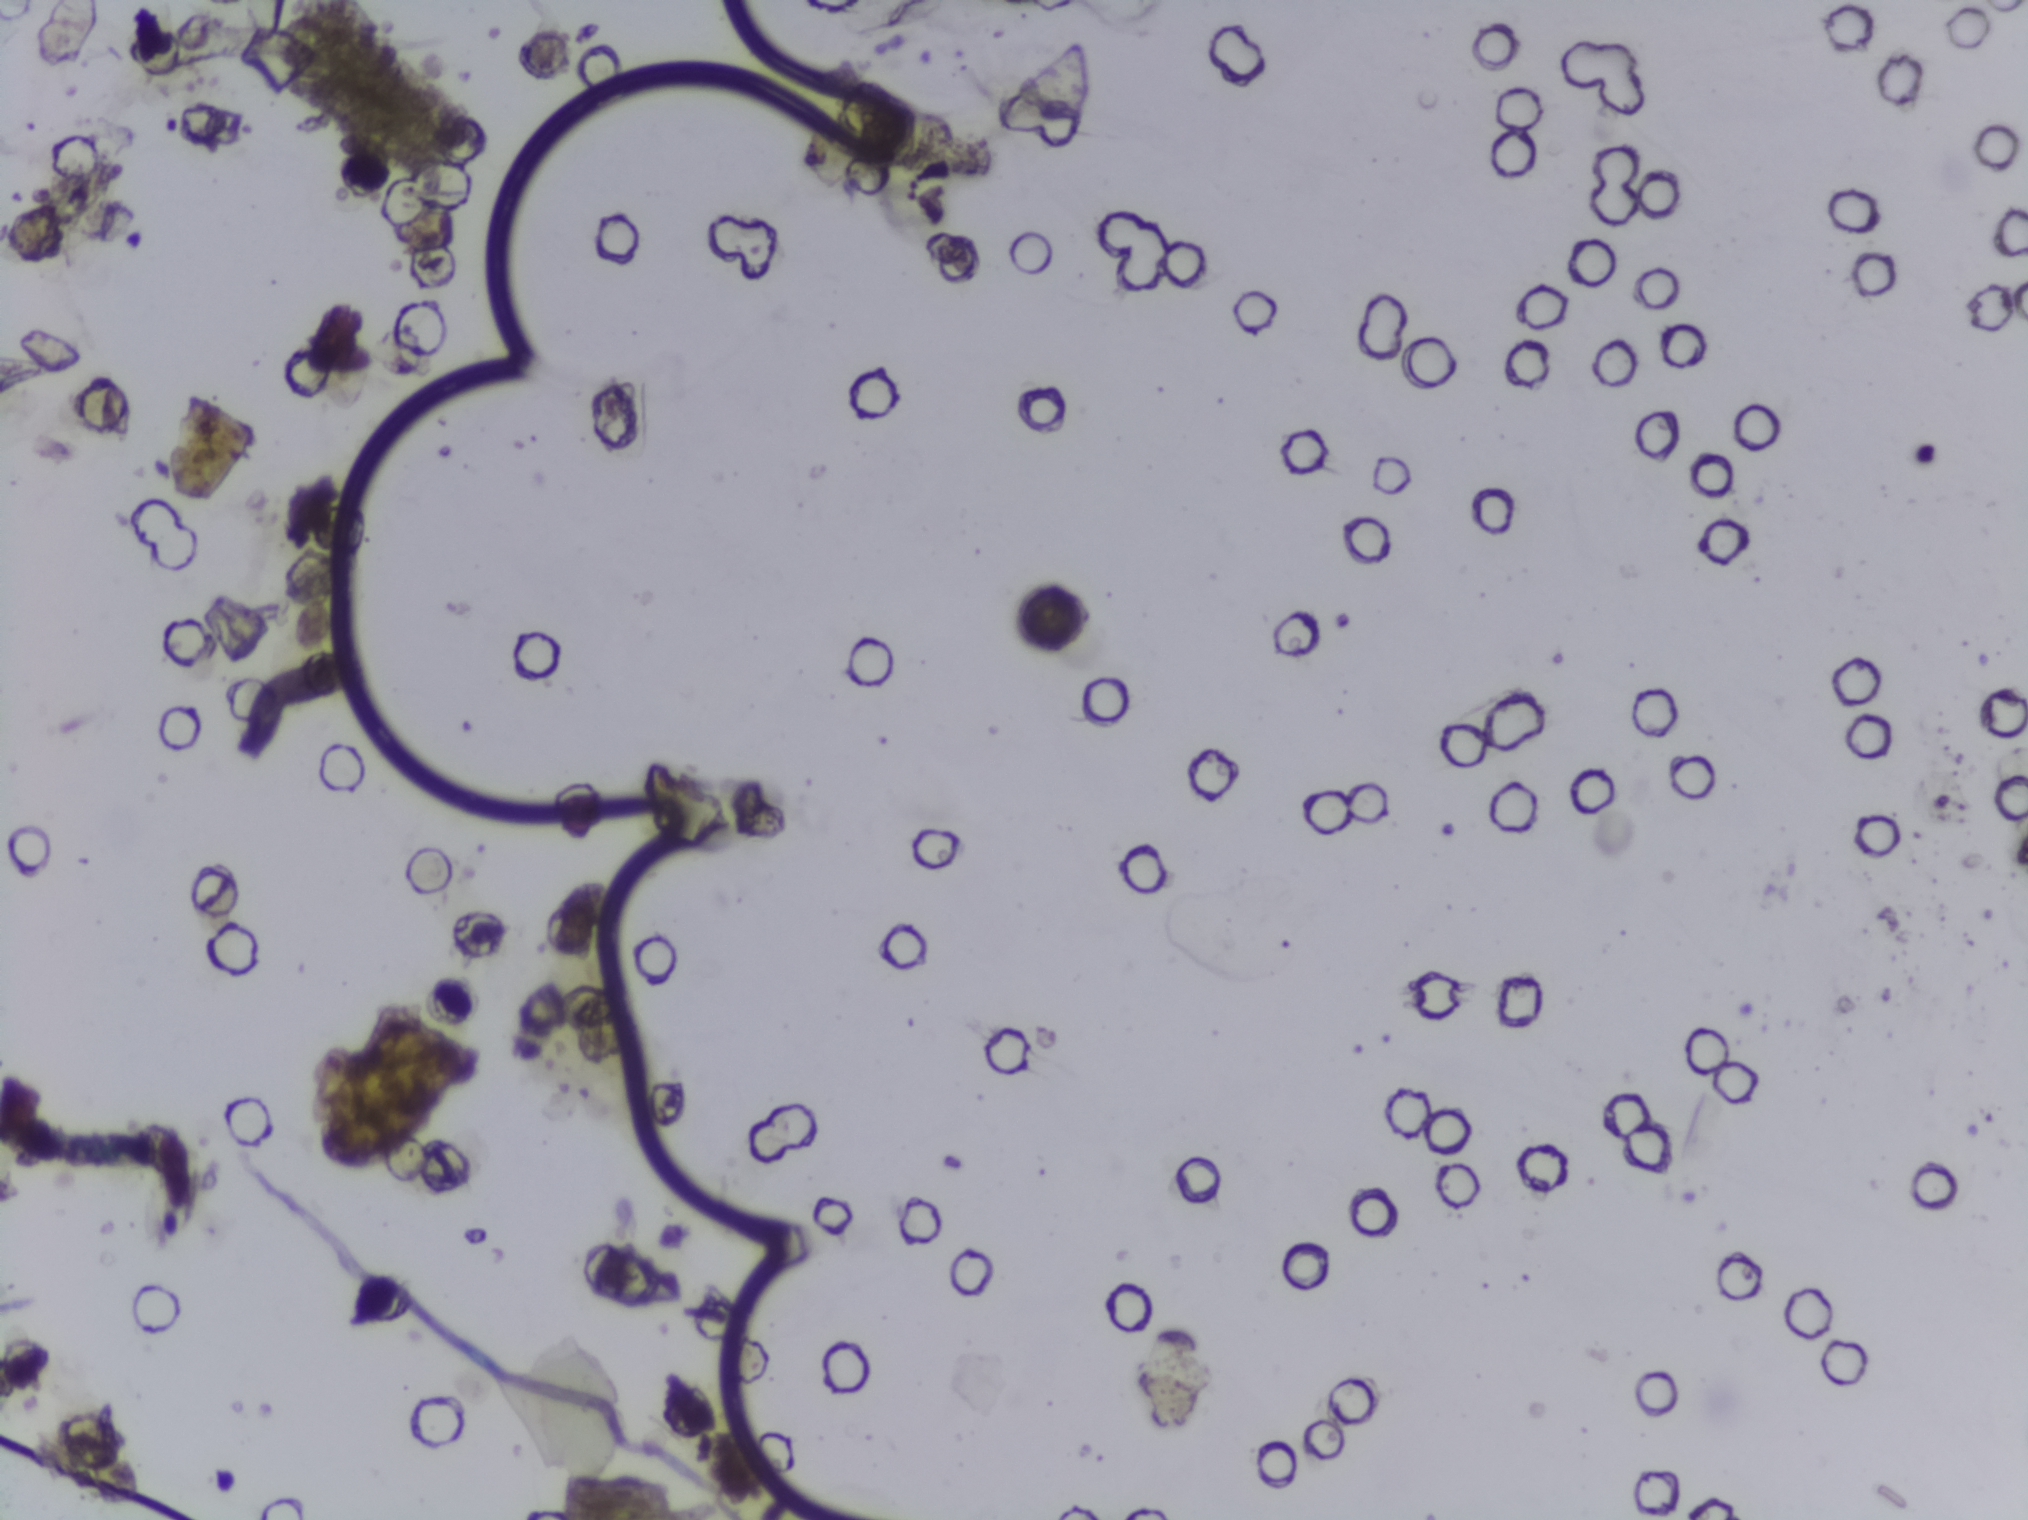
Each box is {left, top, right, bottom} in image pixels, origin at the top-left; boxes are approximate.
The expert annotation marks no Schistosoma egg in this field of view.
Photograph from an automated digital microscope: urine filter membrane, 4× objective.